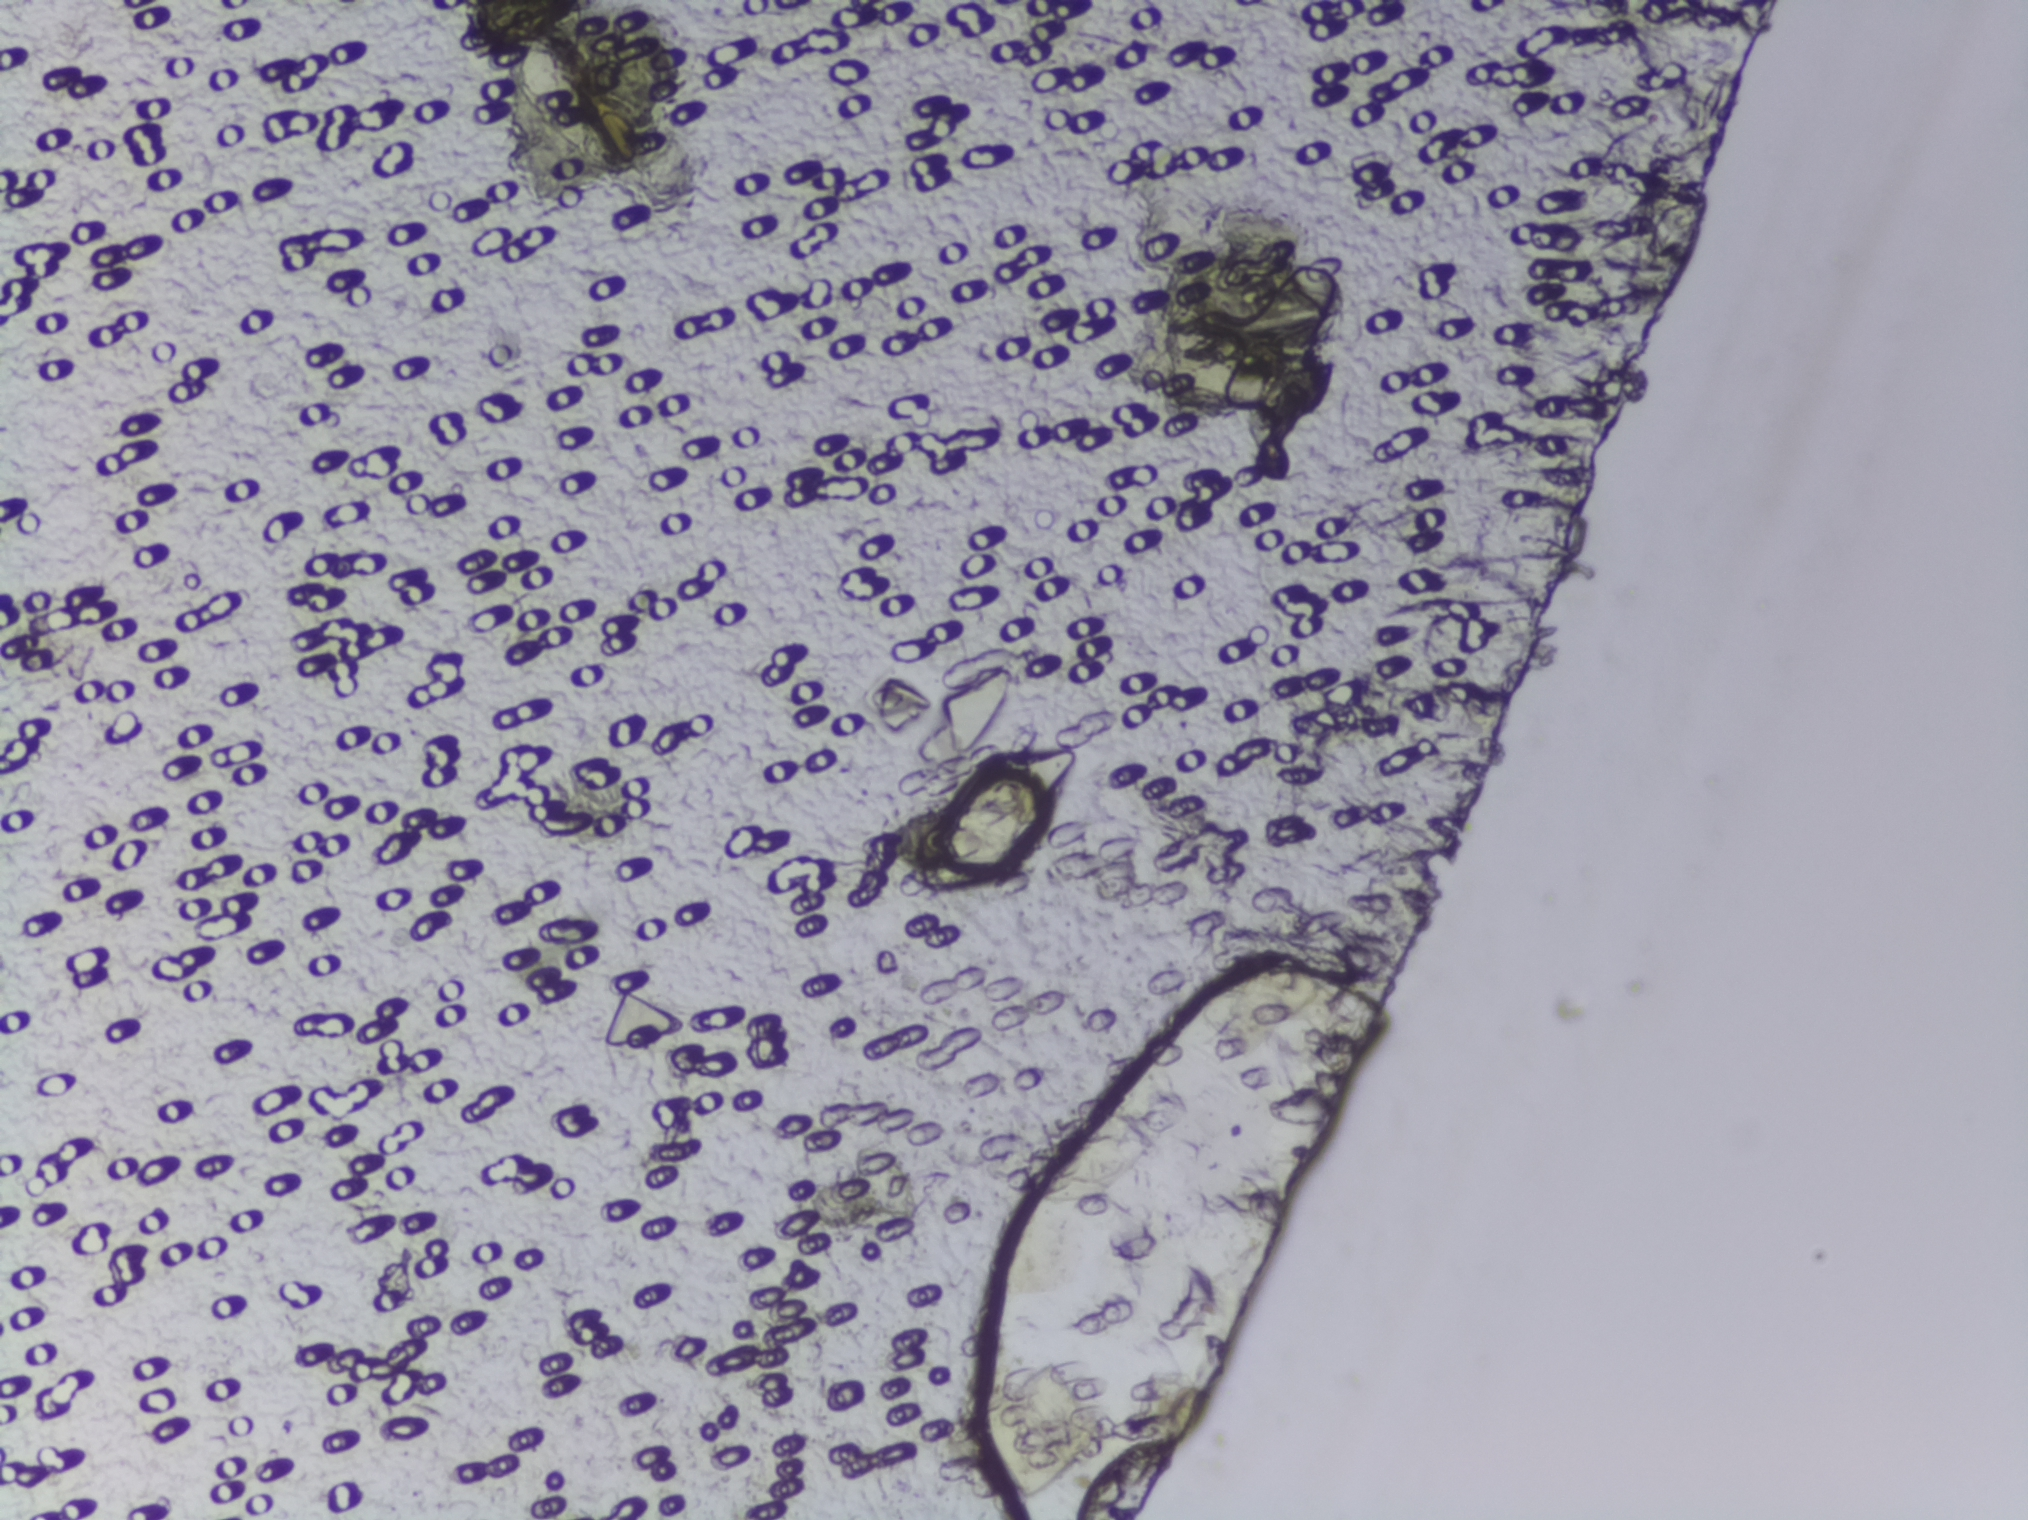
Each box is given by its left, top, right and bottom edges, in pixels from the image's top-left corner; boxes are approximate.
No area of this image was outlined as a Schistosoma egg.
Microscope photograph (4× objective) of a membrane that a urine sample was filtered through.